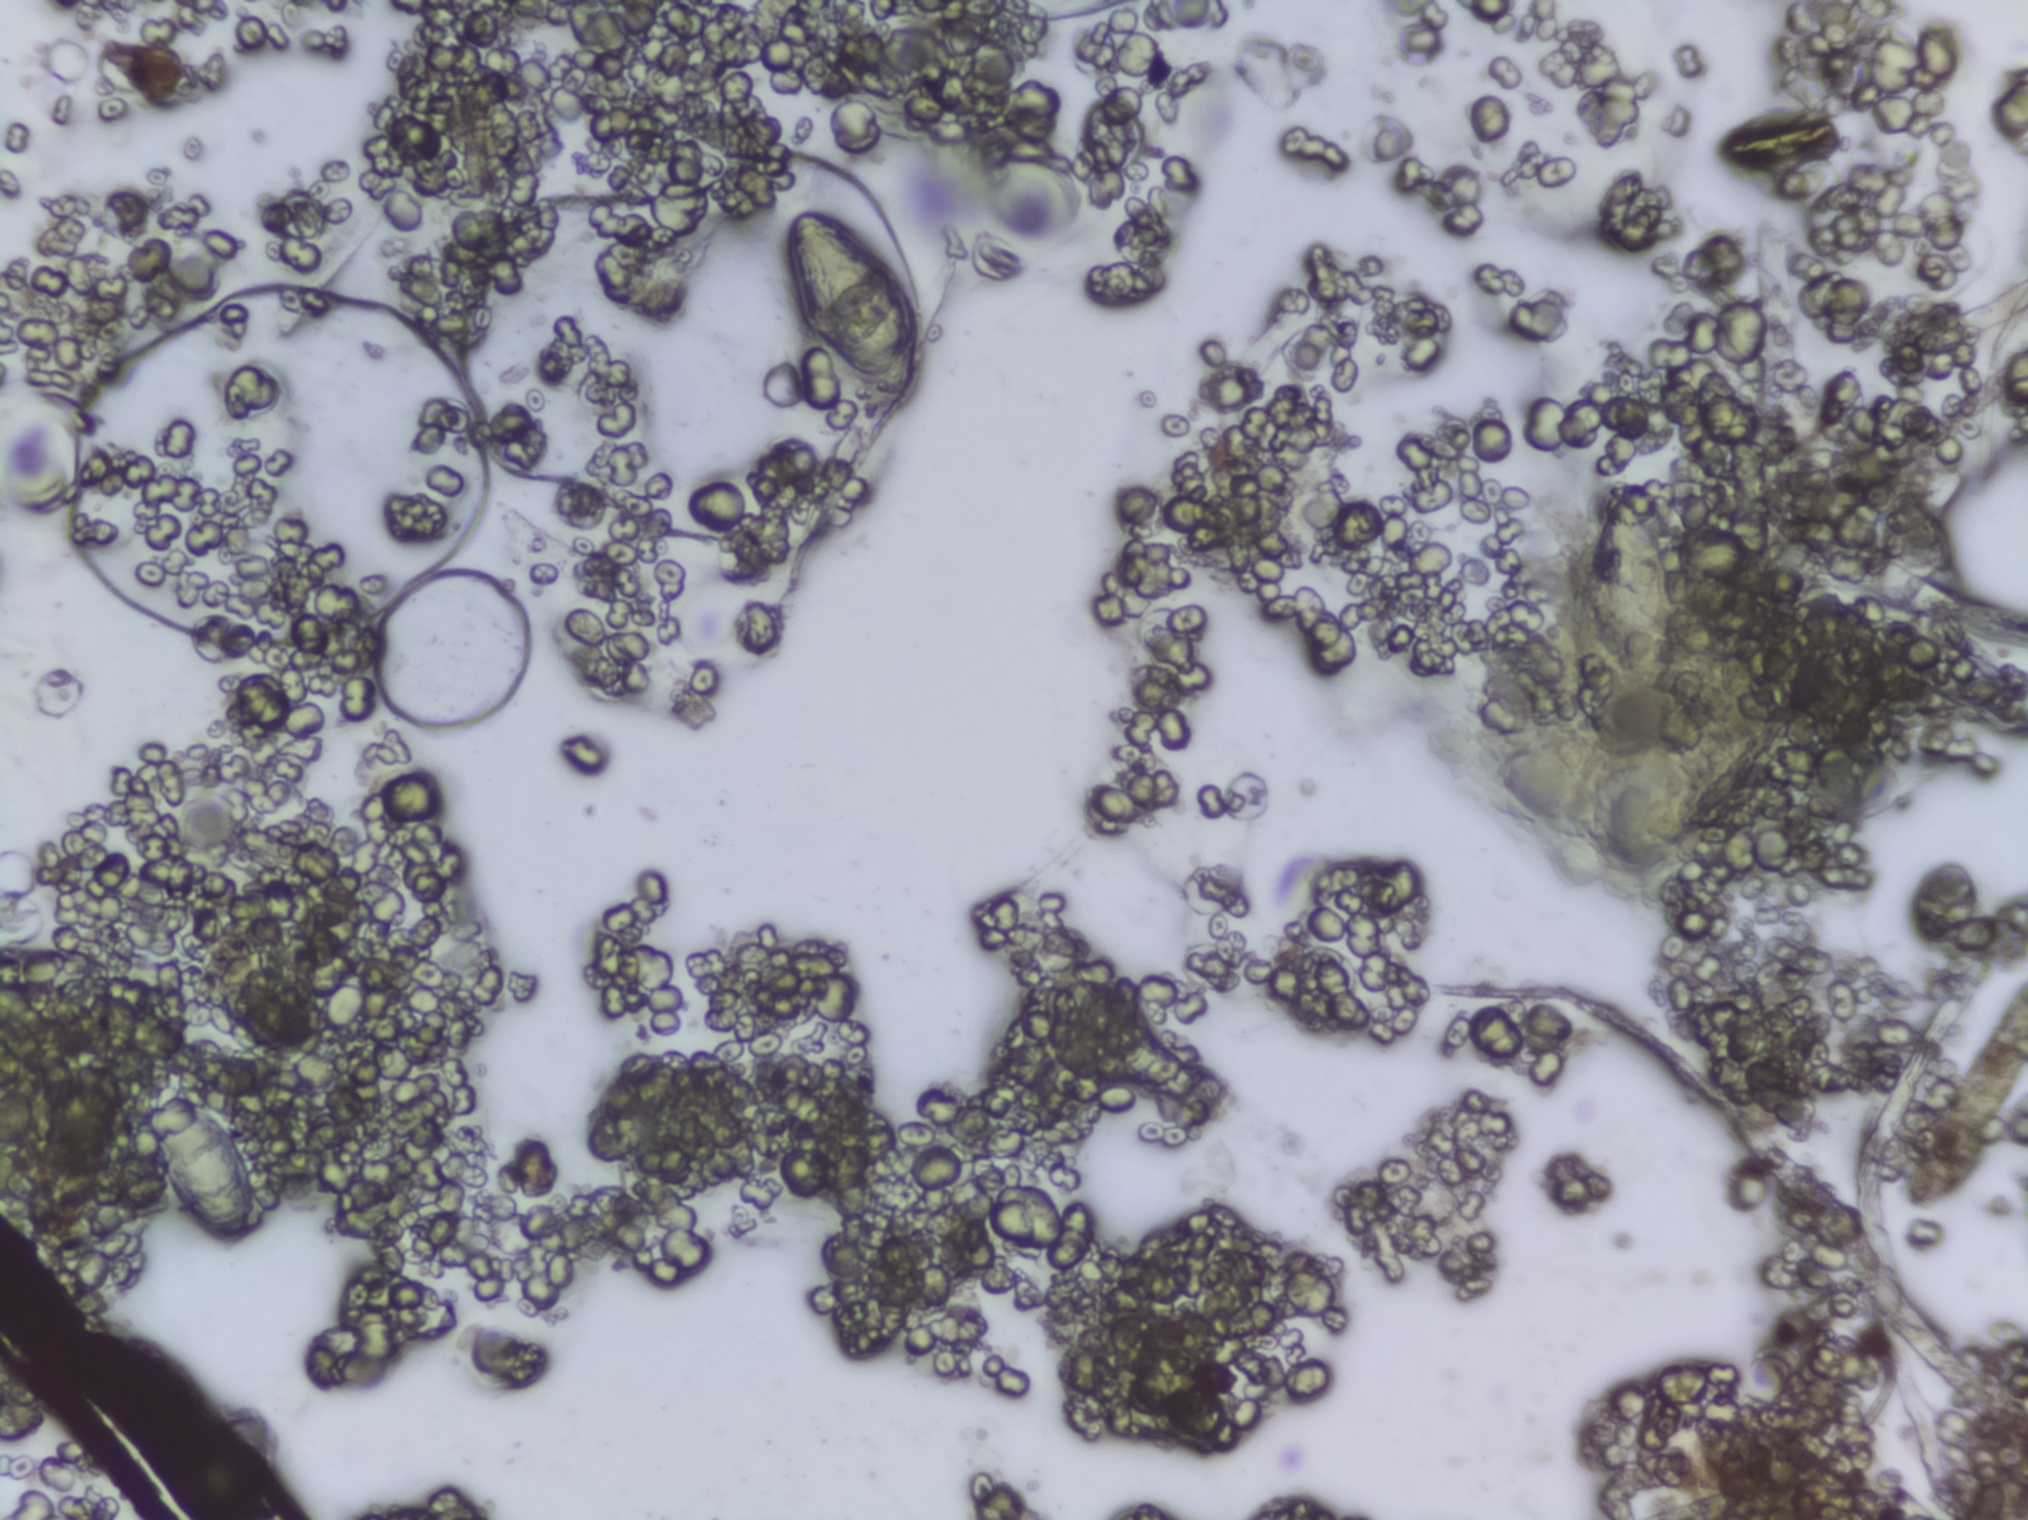
Urine filter membrane photographed through a 4× microscope objective.
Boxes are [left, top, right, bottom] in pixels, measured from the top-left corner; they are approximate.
The expert annotation outlines Schistosoma eggs at [149, 1079, 260, 1252]; [780, 206, 923, 411]; [1568, 472, 1683, 709] (left to right). A single outlined area may contain several eggs.